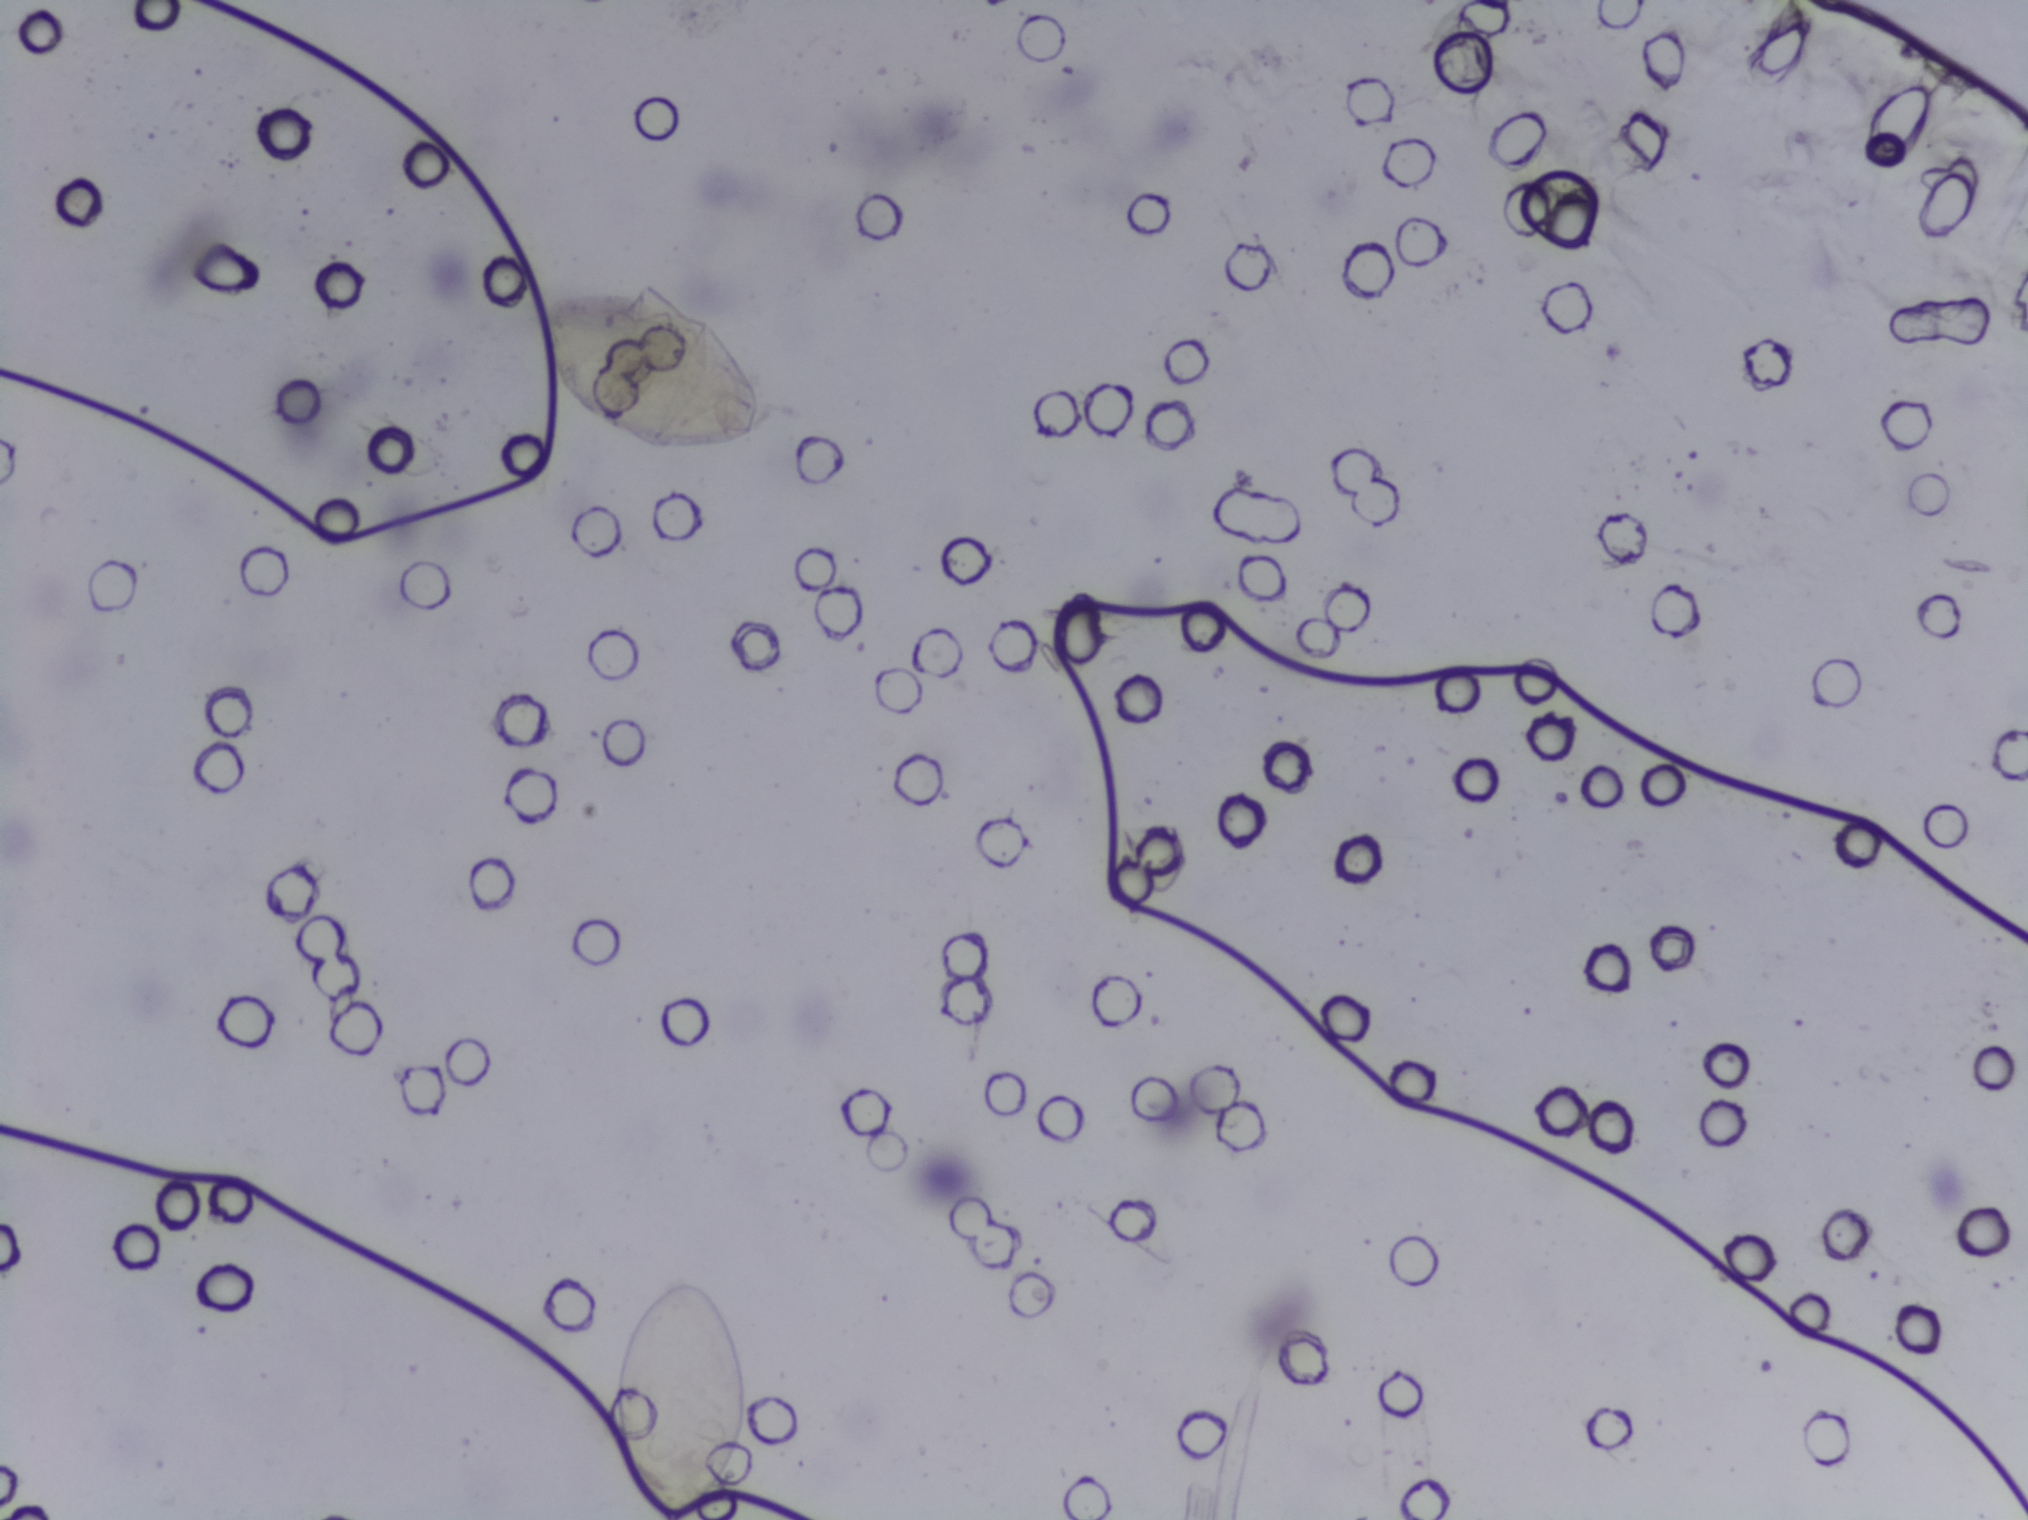
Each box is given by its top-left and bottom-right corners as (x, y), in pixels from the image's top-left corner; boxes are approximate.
Findings: two areas outlined as Schistosoma eggs. Locations, left to right: top-left (534, 289), bottom-right (769, 450); top-left (610, 1276), bottom-right (754, 1519) (reaching the bottom edge of the frame). A single outlined area may contain several eggs. Any one outlined egg may, rarely, be S. mansoni rather than S. haematobium.
Urine filtration membrane under a 4× objective, photographed by an automated digital microscope.